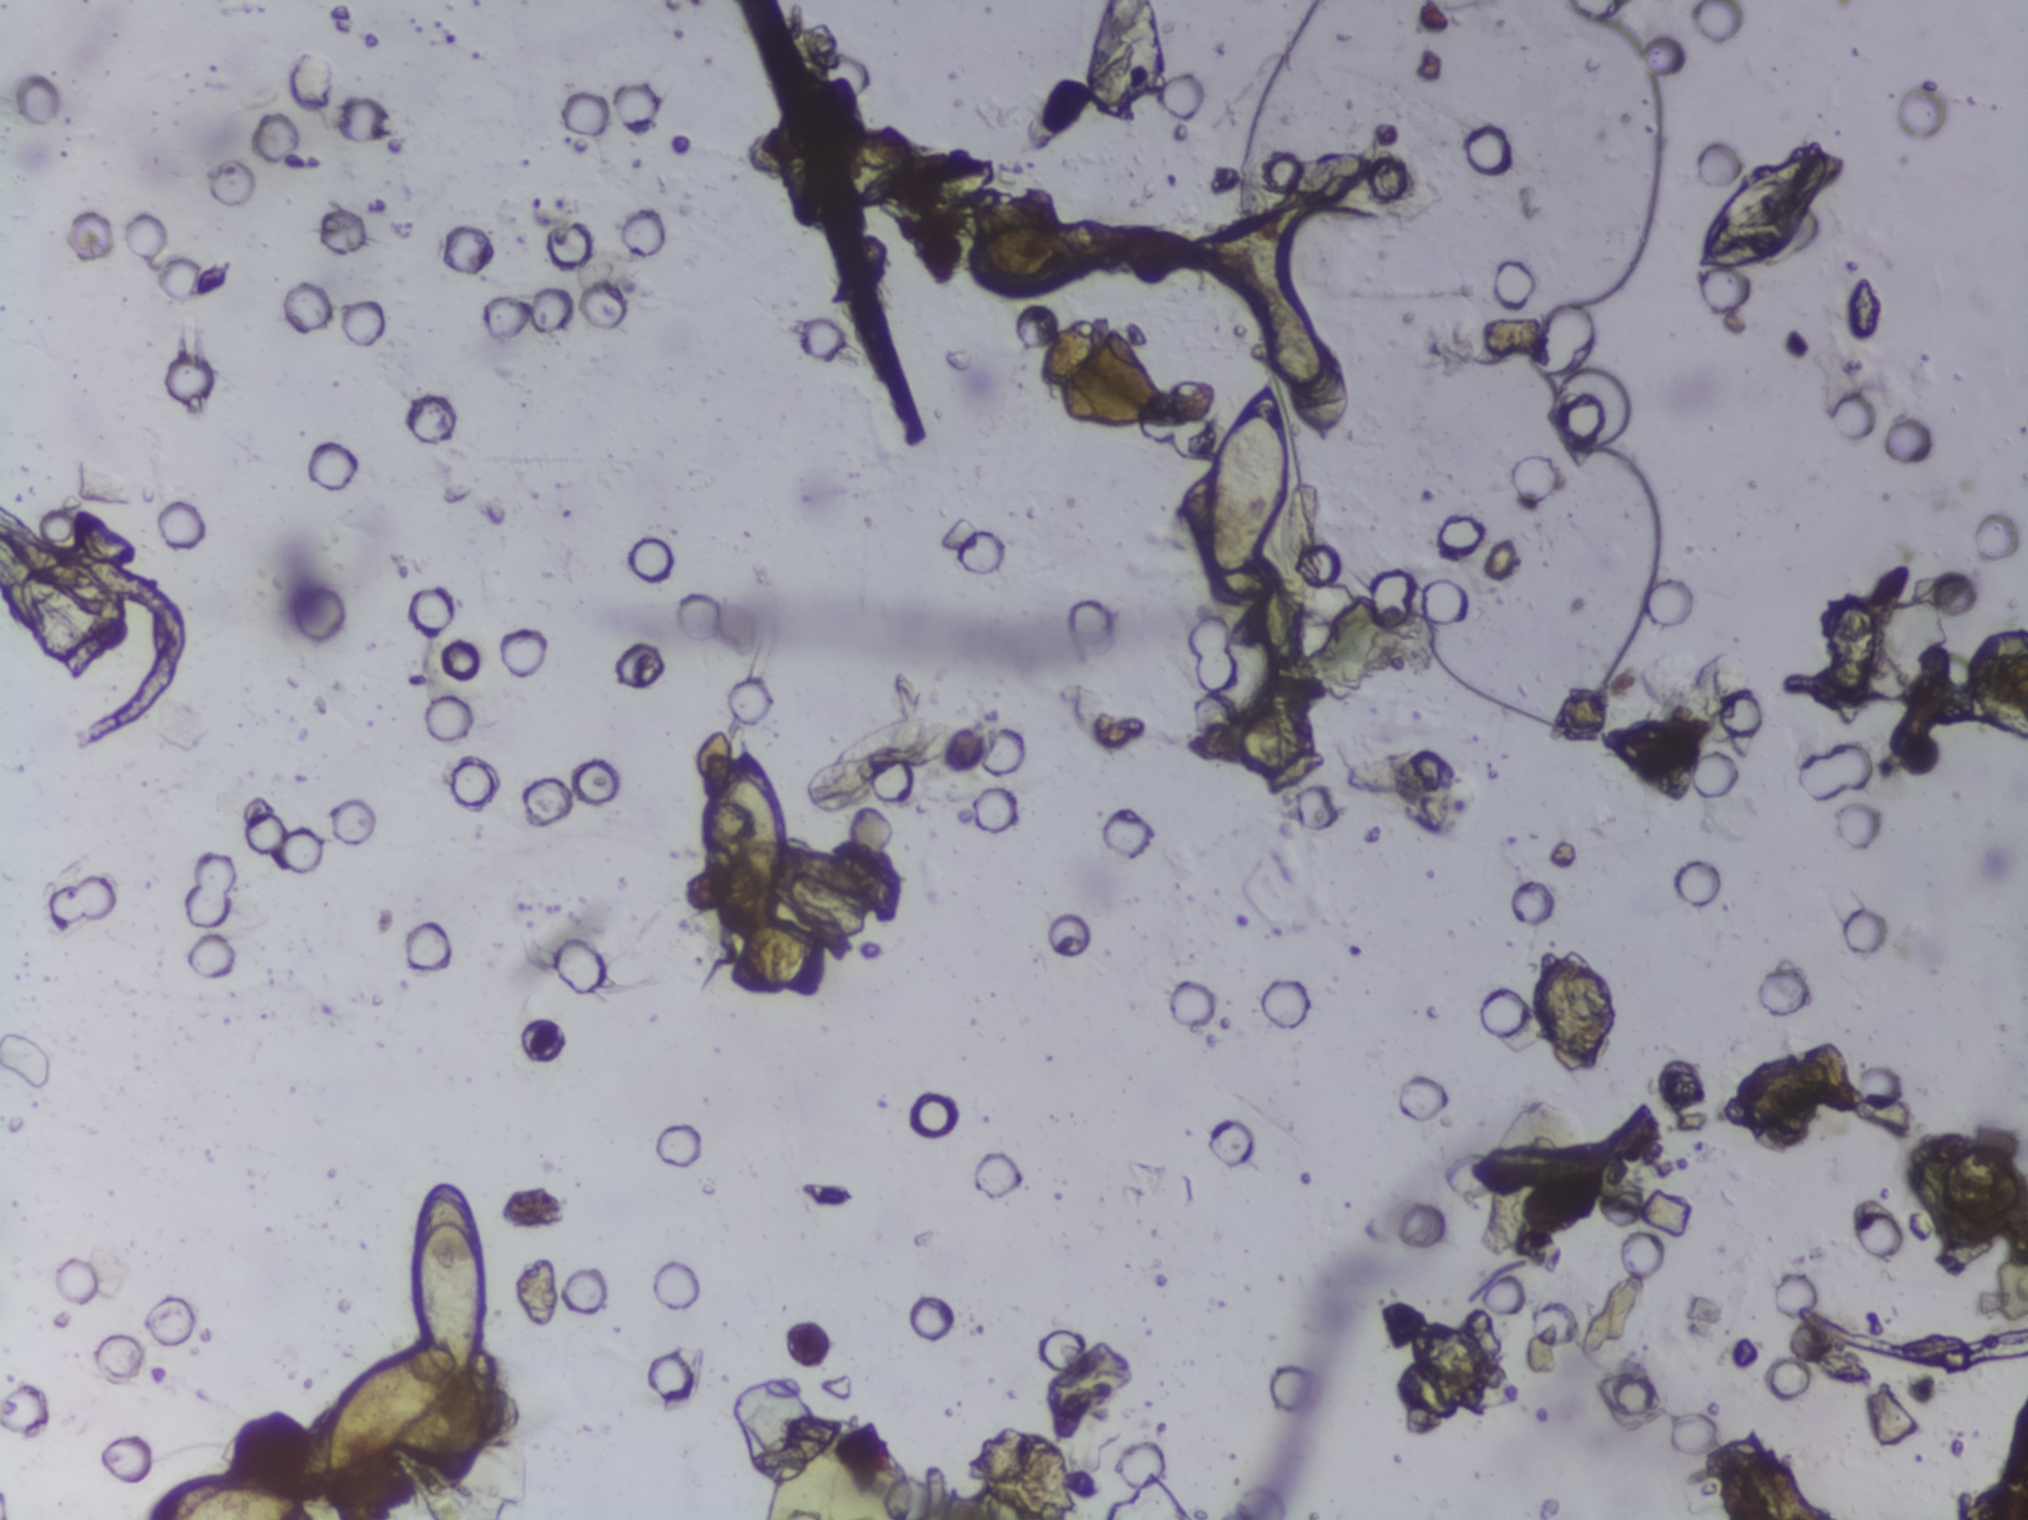
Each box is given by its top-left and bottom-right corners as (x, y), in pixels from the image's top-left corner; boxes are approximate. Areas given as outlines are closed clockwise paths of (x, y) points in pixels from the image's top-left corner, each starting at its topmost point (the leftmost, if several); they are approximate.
Areas outlined as Schistosoma eggs, left to right:
1. box top-left (149, 1474), bottom-right (307, 1519) (reaching the bottom edge of the frame)
2. outline (434, 1177), (457, 1182), (478, 1215), (482, 1284), (465, 1383), (401, 1446), (354, 1473), (328, 1478), (323, 1451), (344, 1393), (359, 1376), (420, 1341), (410, 1315), (409, 1247), (416, 1202)
3. box top-left (687, 721), bottom-right (790, 956)
4. box top-left (1199, 376), bottom-right (1291, 590)
5. box top-left (1288, 333), bottom-right (1349, 447)
6. box top-left (1688, 144), bottom-right (1842, 273)
7. box top-left (1827, 590), bottom-right (1874, 704)
A single outlined area may contain several eggs.
Photograph from an automated digital microscope: urine filter membrane, 4× objective.